Photograph from an automated digital microscope: urine filter membrane, 4× objective. The field of view is about 1.5 mm × 1.1 mm.
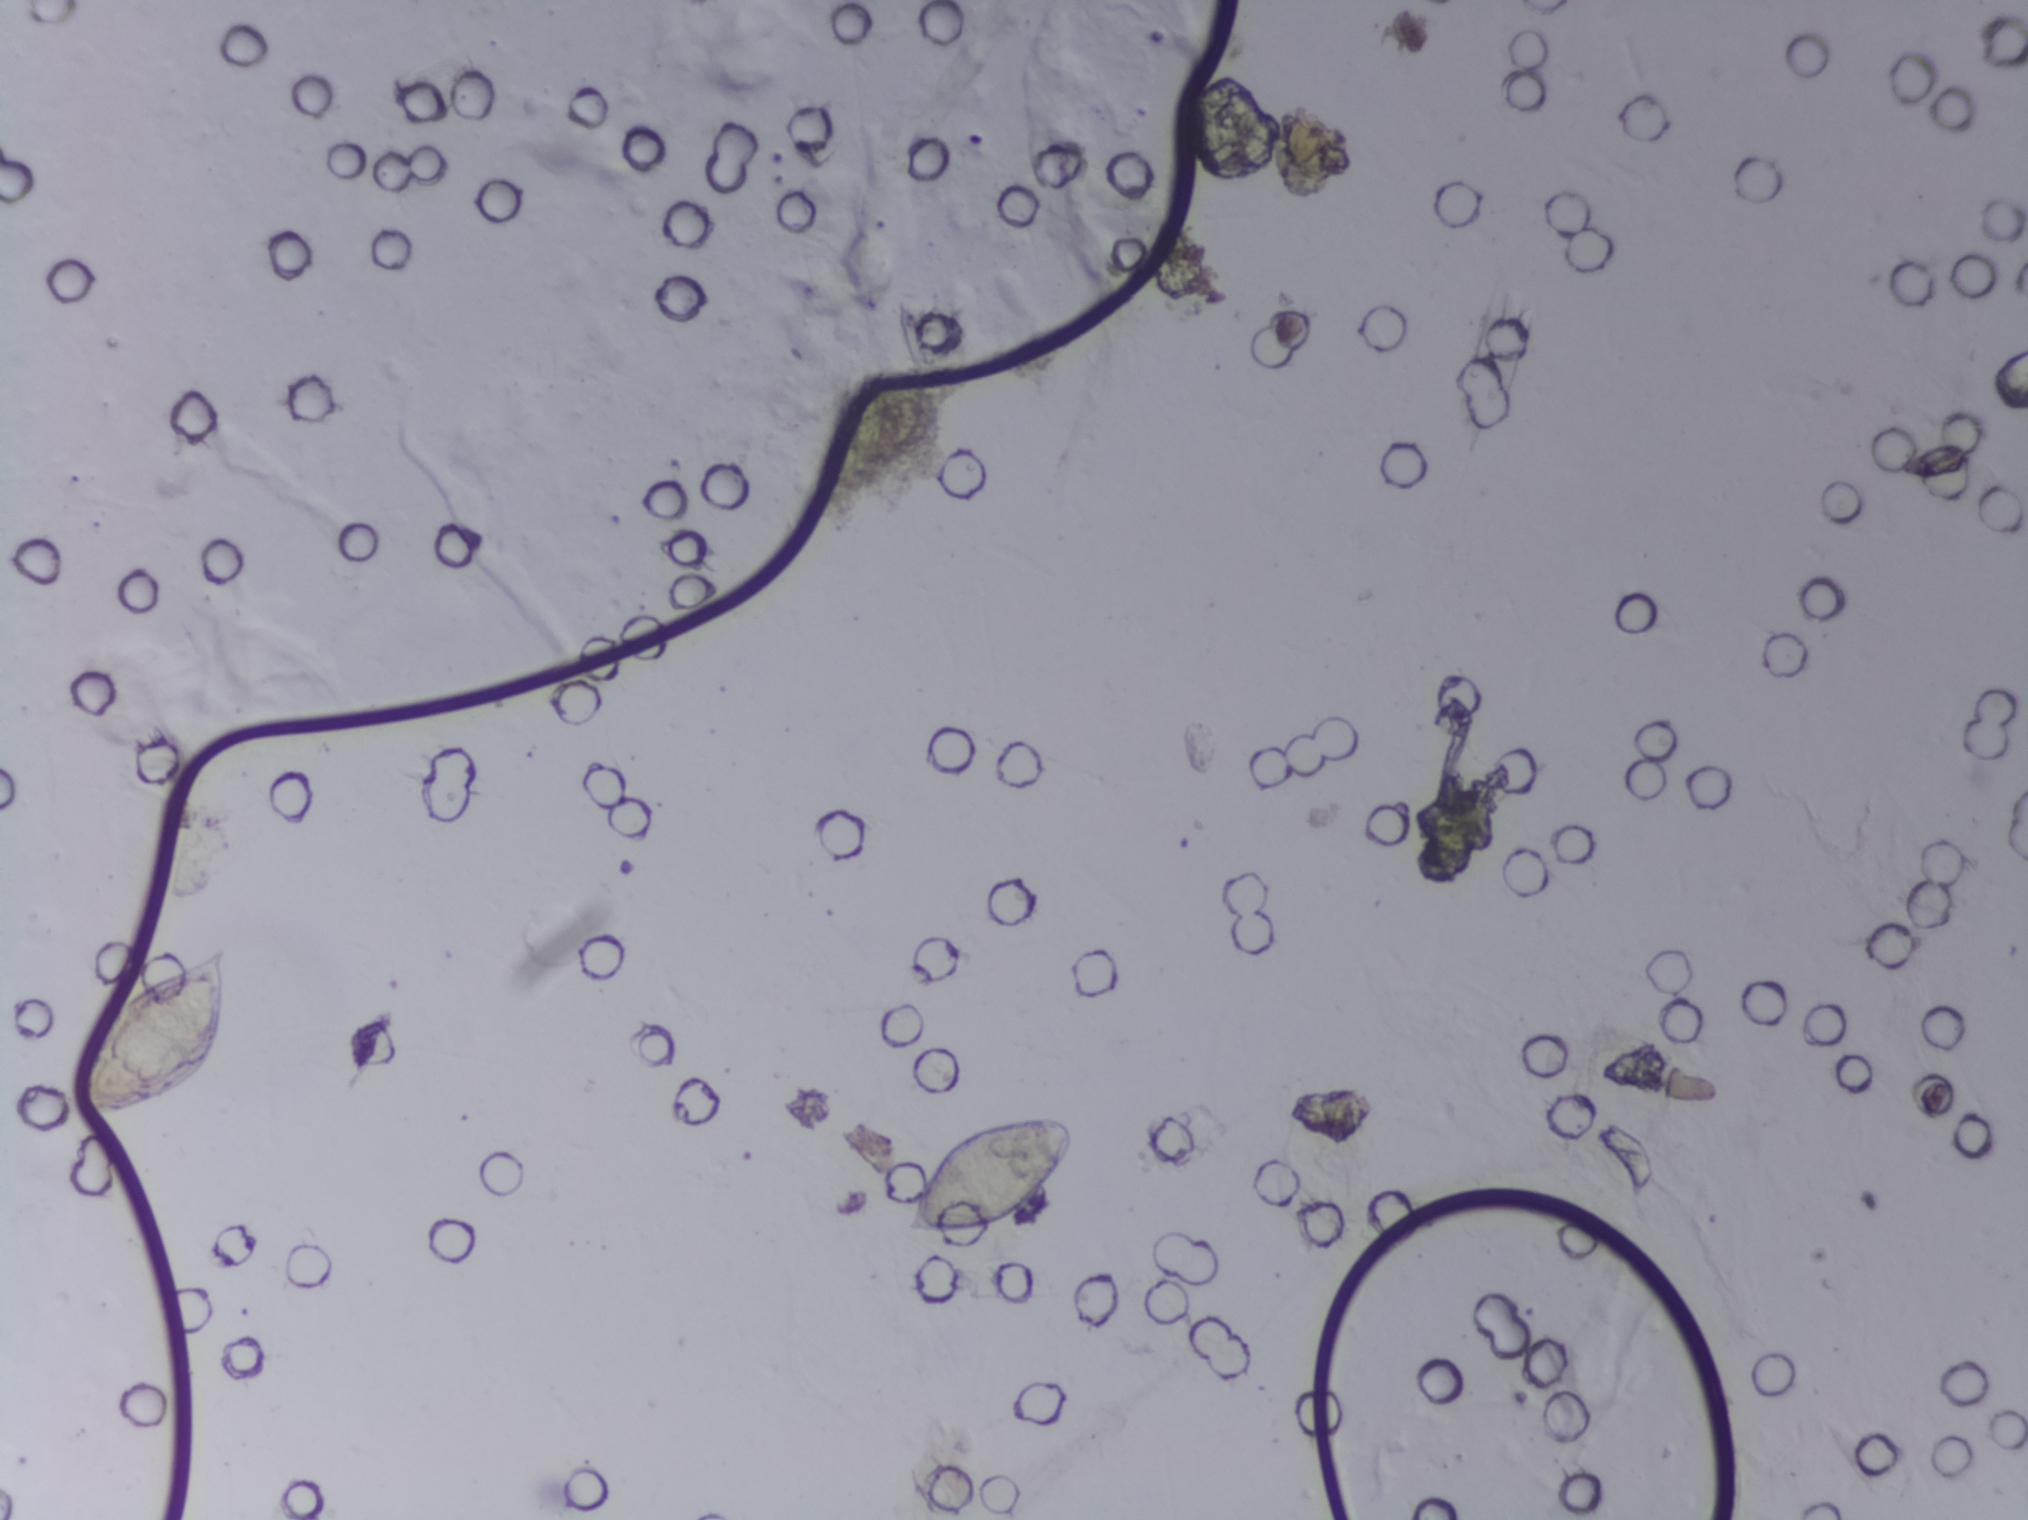
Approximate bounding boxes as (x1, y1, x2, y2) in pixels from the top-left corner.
The expert annotation outlines Schistosoma eggs at (70, 945, 230, 1120) and (903, 1112, 1073, 1237) (left to right). A single outlined area may contain several eggs.